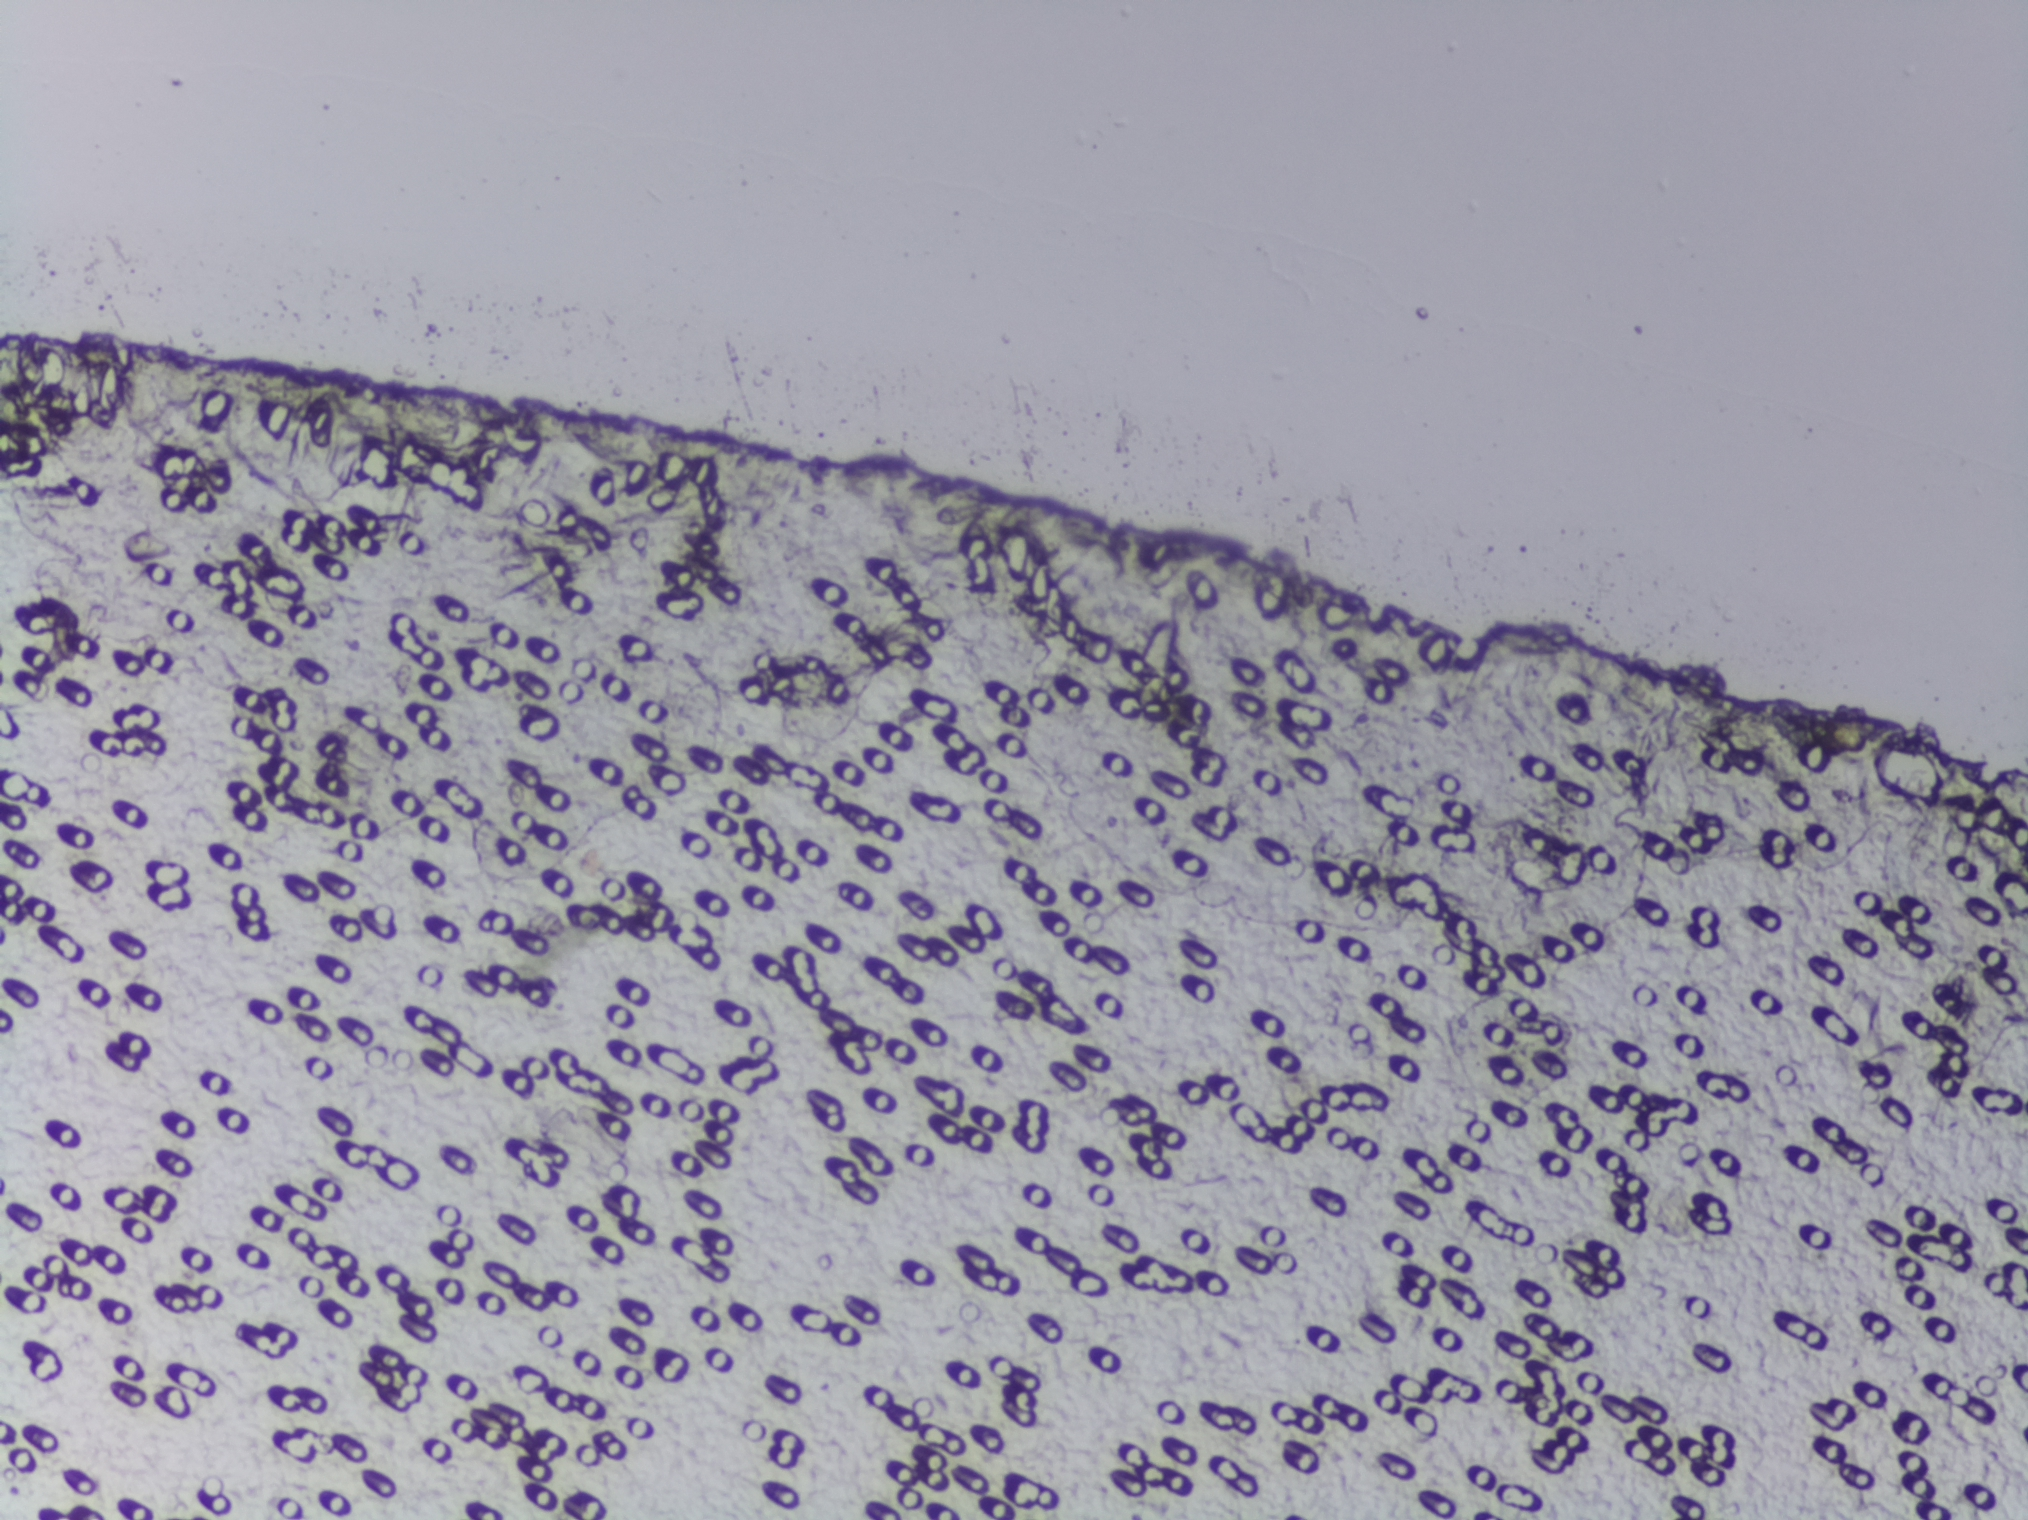
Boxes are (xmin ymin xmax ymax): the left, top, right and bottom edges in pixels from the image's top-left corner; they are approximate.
The expert annotation outlines no Schistosoma egg in this image.
Urine filter membrane photographed through a 4× microscope objective. The image covers about 1.5 × 1.1 mm of the membrane.